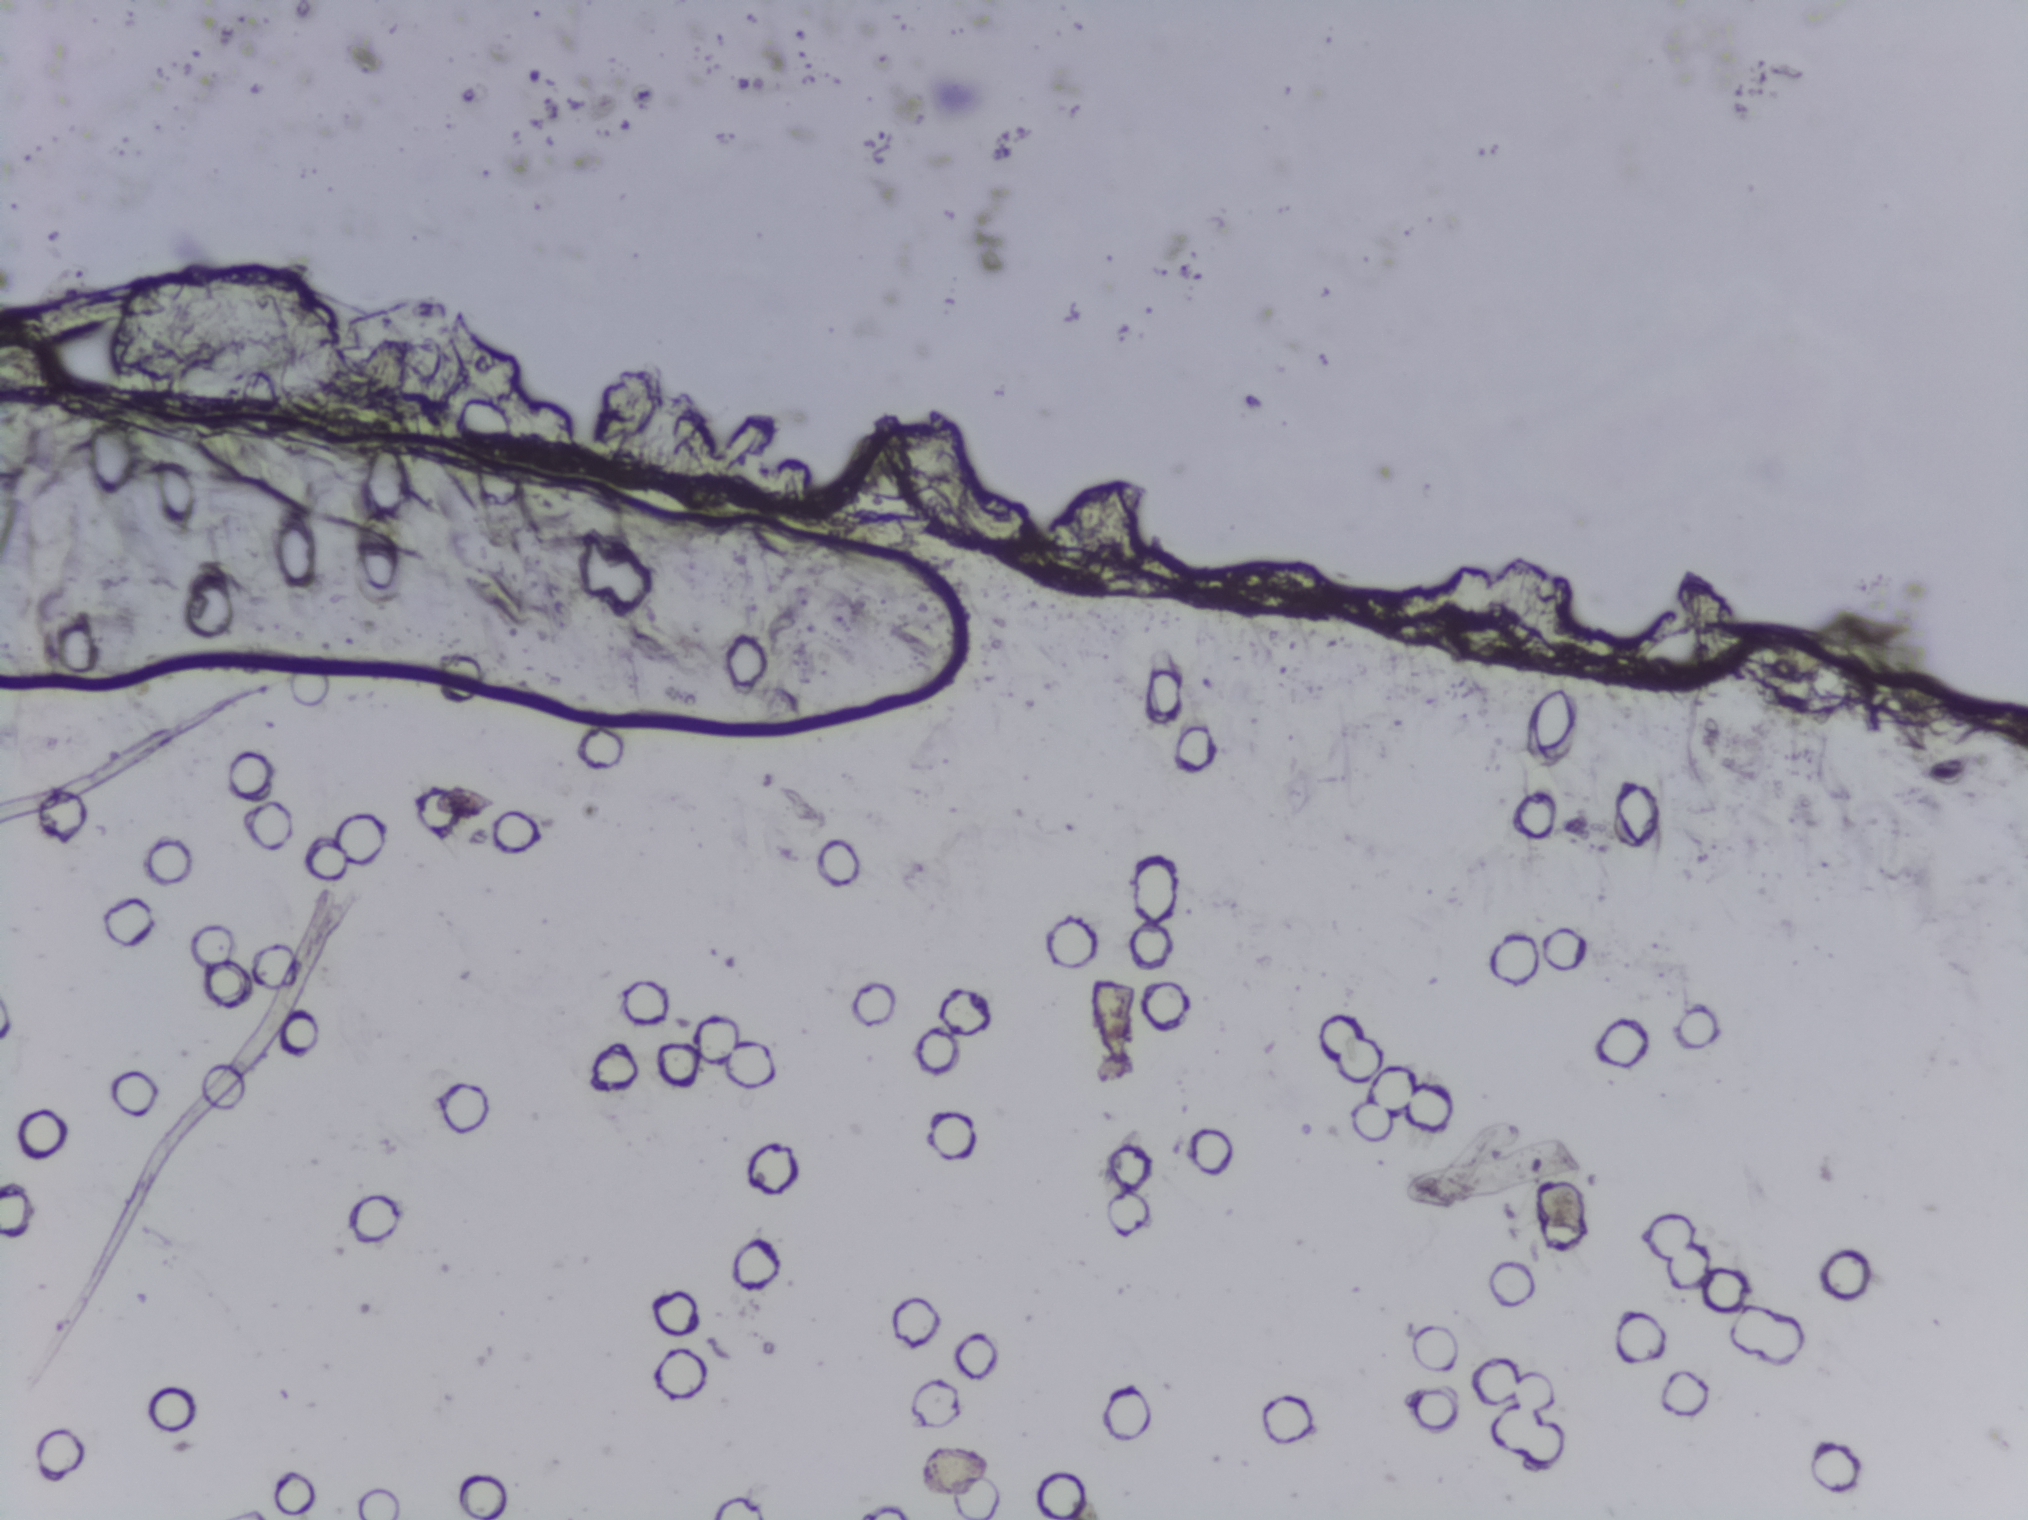
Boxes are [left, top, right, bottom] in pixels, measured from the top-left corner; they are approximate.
No Schistosoma egg is outlined in this image's expert annotation.
Urine filtration membrane under a 4× objective, photographed by an automated digital microscope.